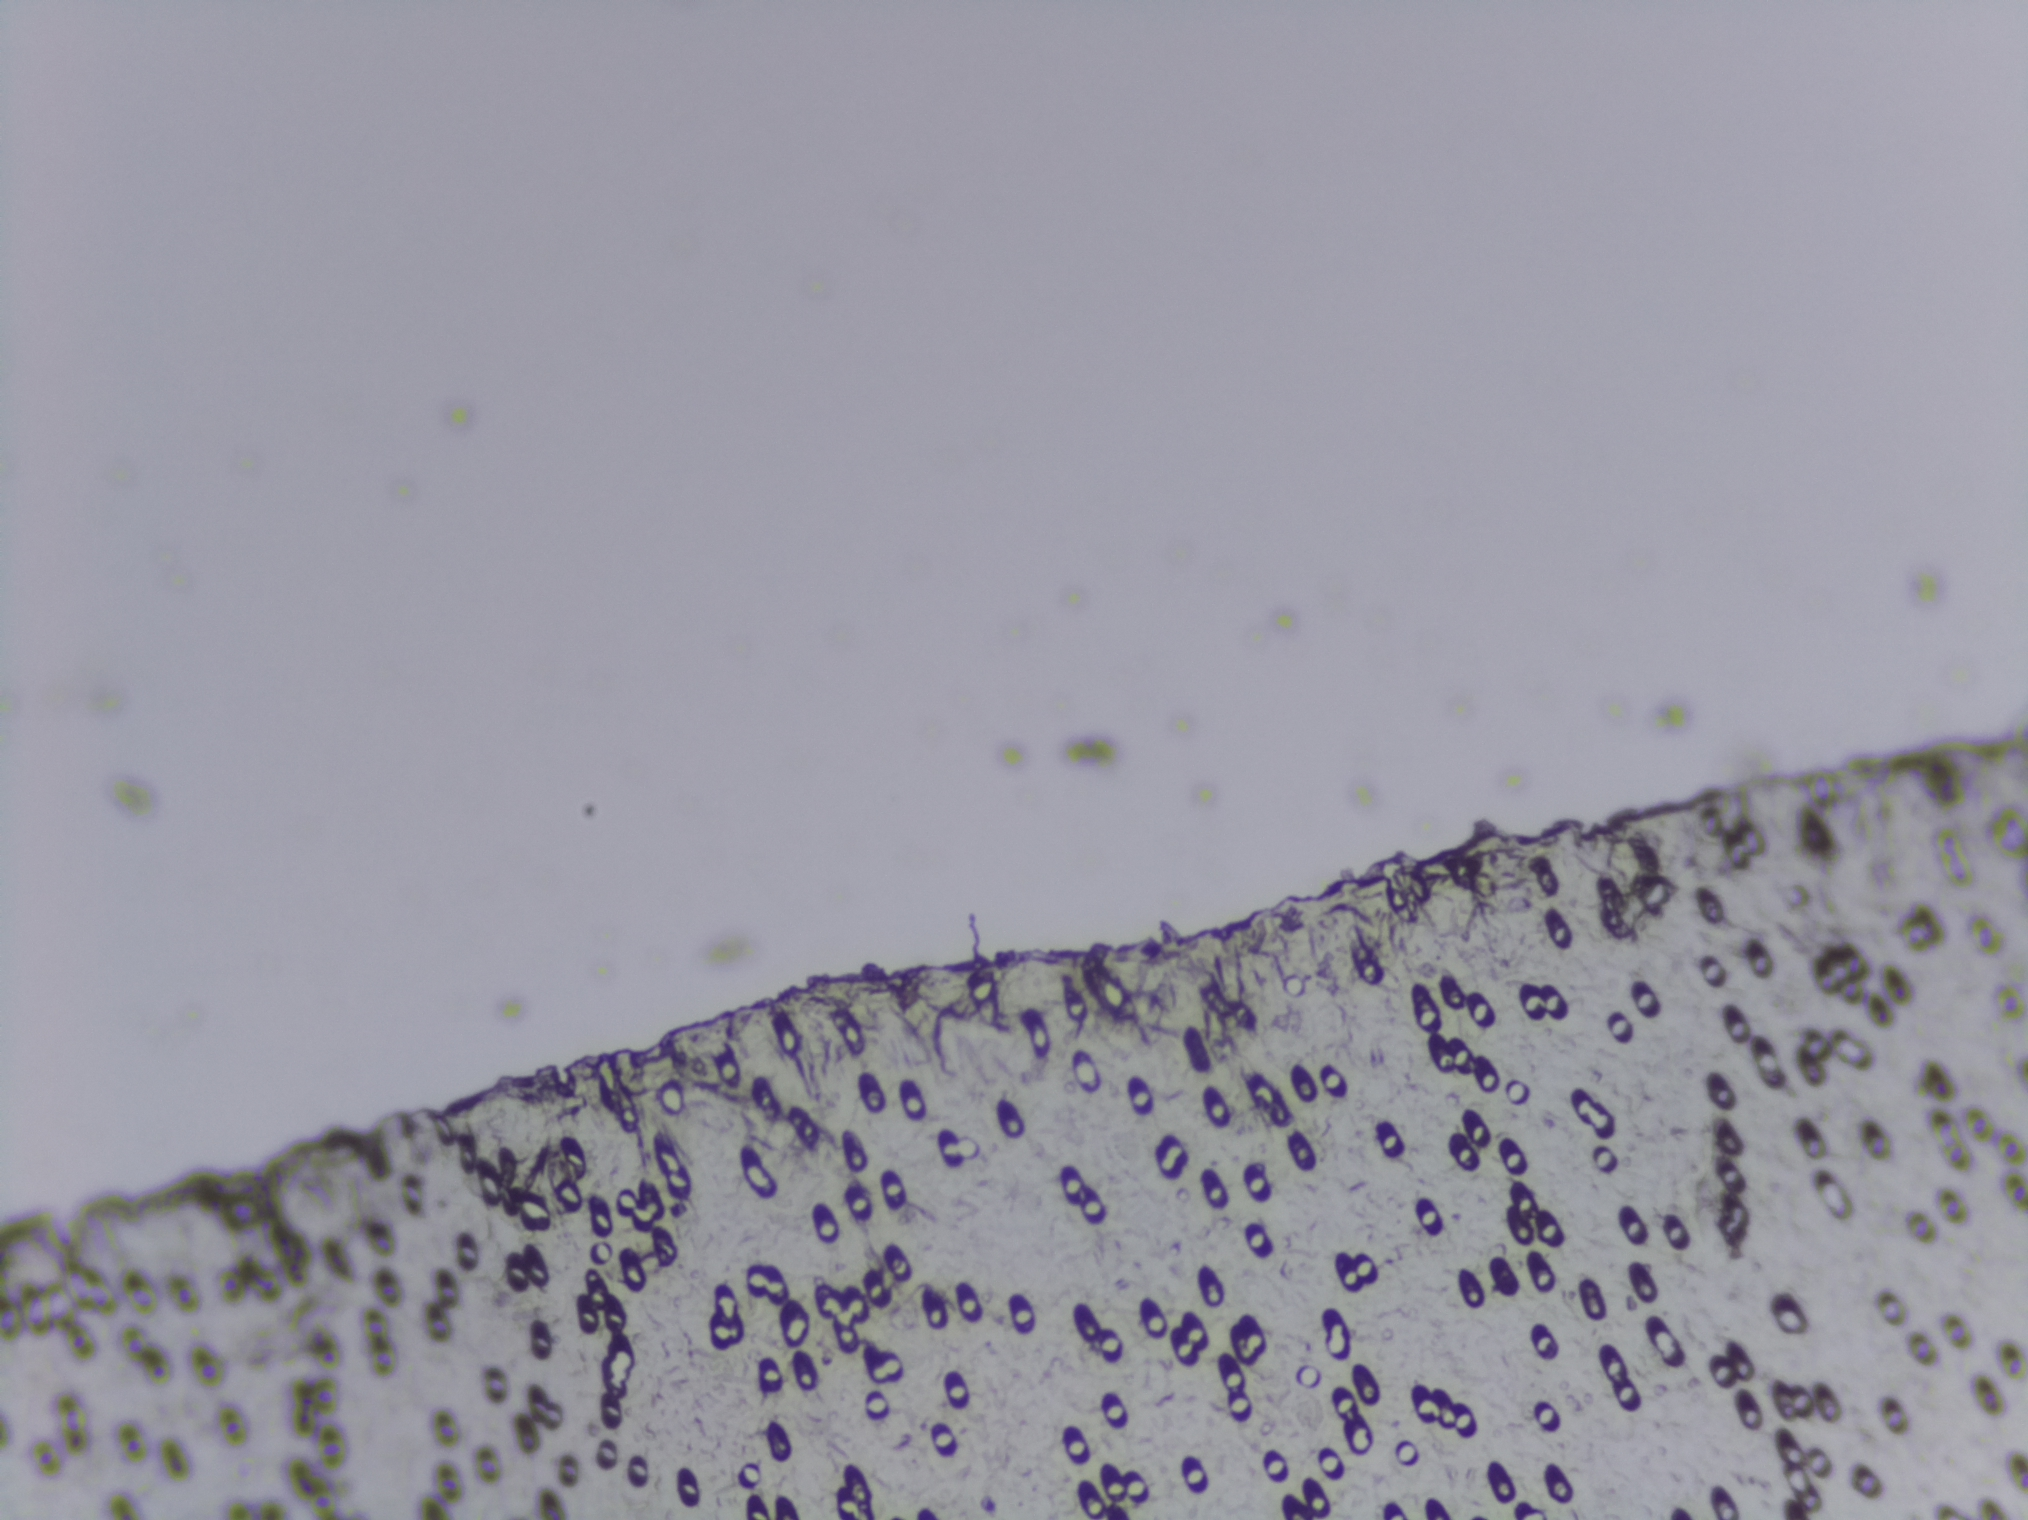
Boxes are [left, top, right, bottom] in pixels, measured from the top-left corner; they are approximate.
The expert annotation marks no Schistosoma egg in this field of view.
One field of view of a urine filter membrane, 4× objective, 2028 × 1520 pixels.